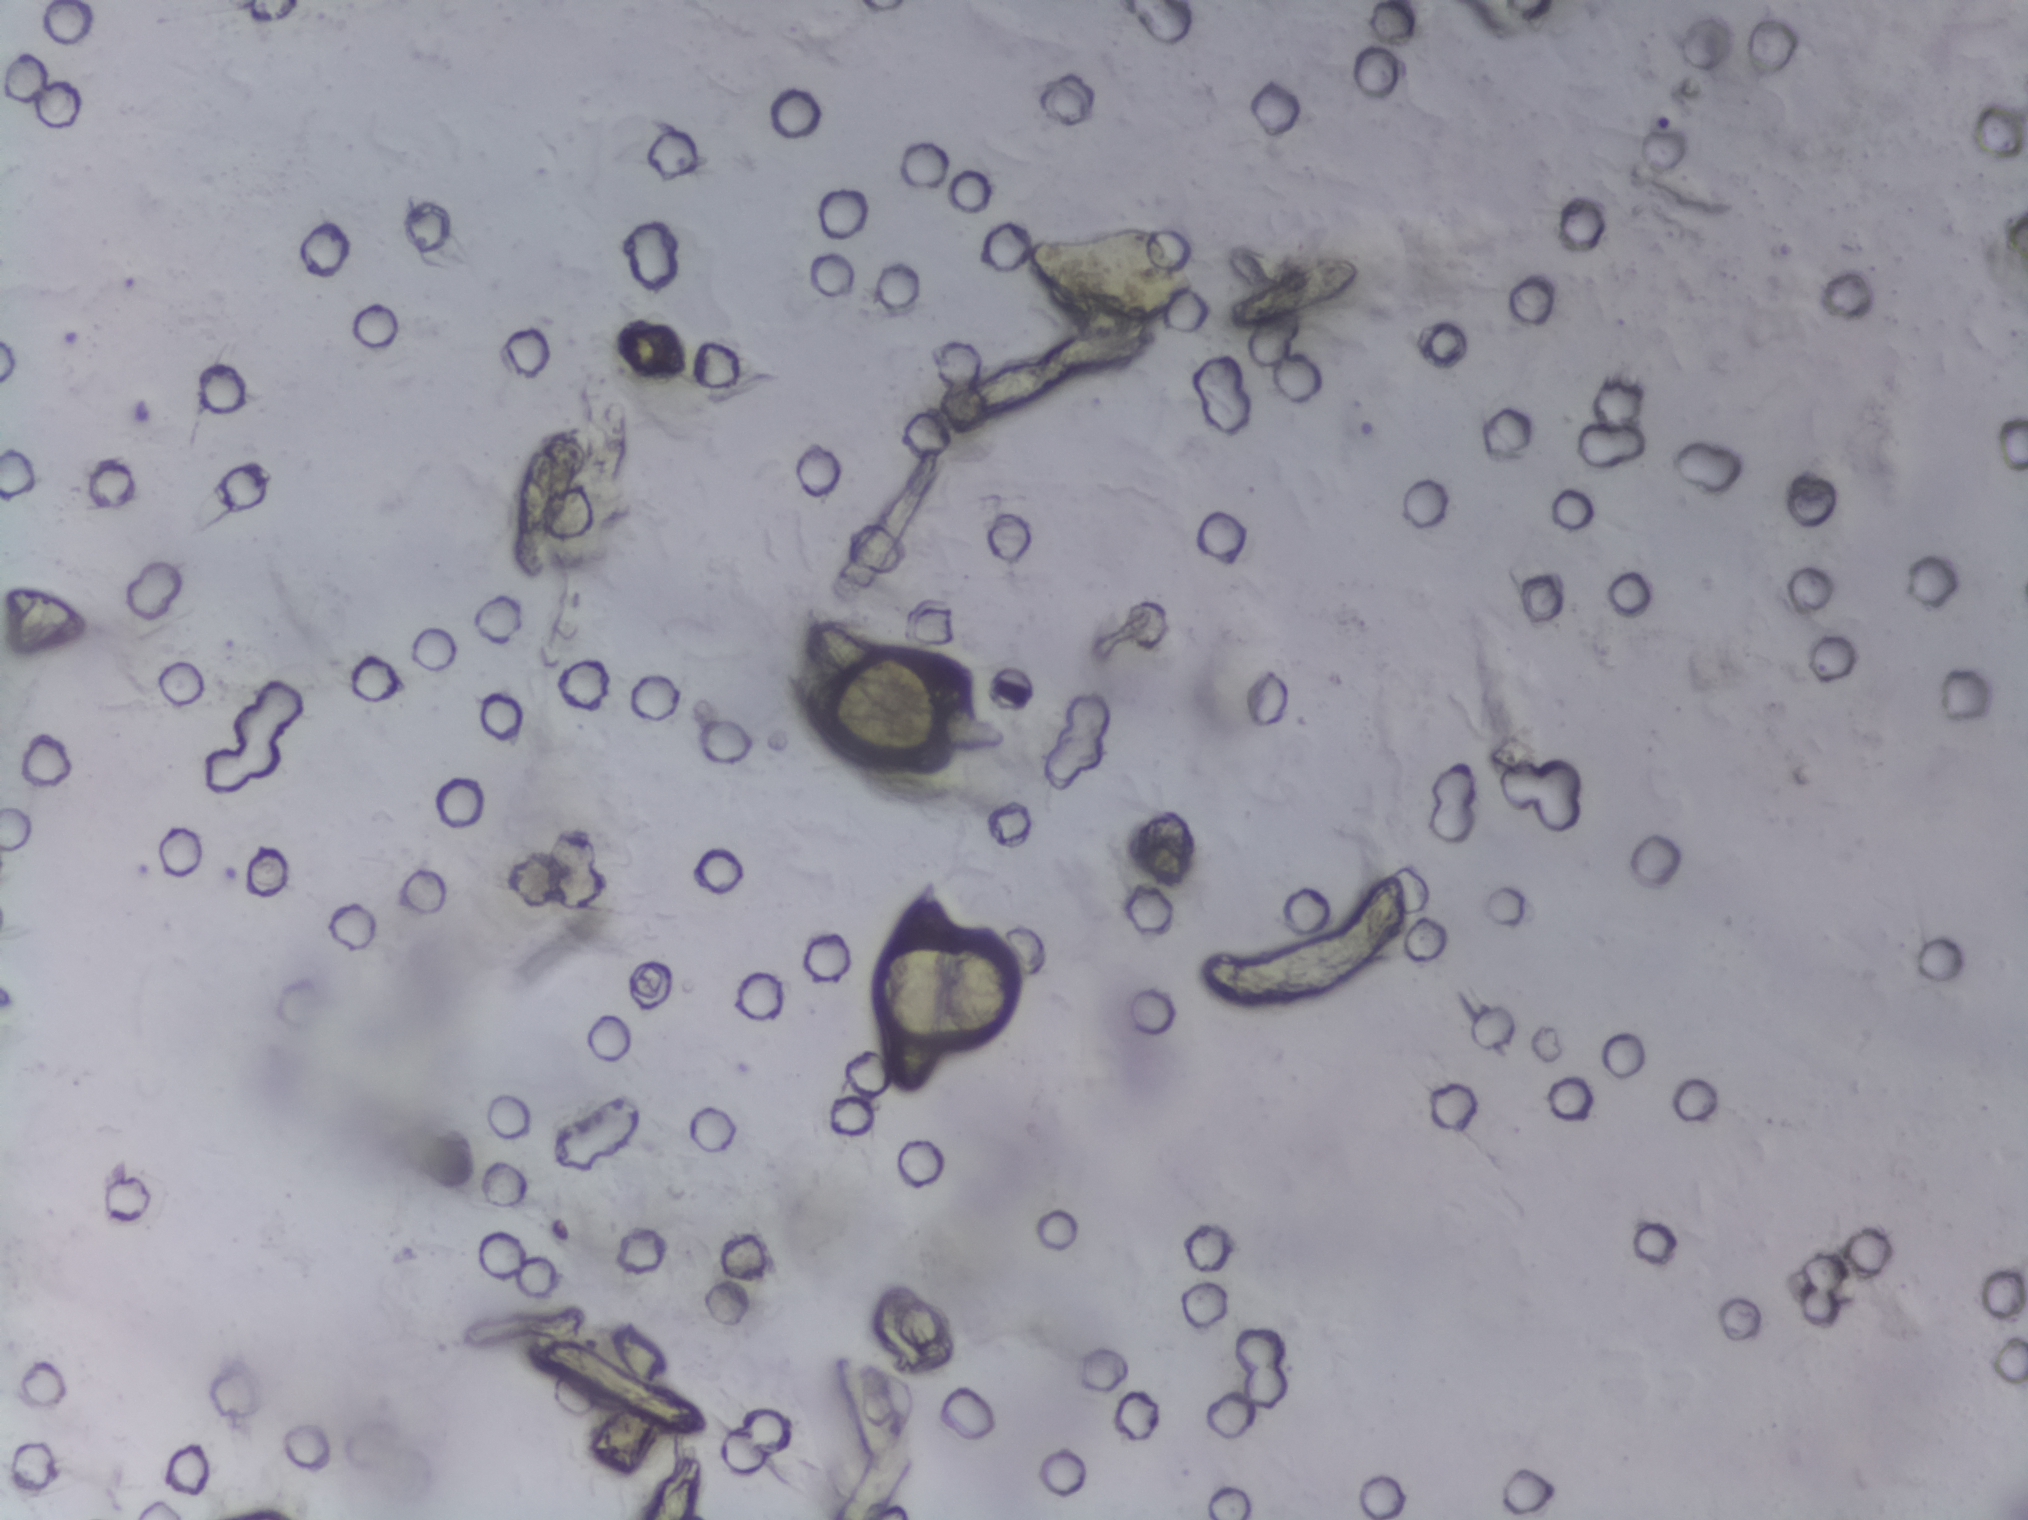
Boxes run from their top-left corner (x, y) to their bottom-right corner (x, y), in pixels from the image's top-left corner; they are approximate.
Three areas of this image are outlined as Schistosoma eggs, from left to right: (784, 674) to (954, 773); (875, 877) to (1020, 1095); (1031, 233) to (1198, 319). The marked pixels themselves, not the boxes around them, cover about 1.3% of the image. An outlined area can hold more than one egg.
One field of view of a urine filter membrane, 4× objective, 2028 × 1520 pixels.